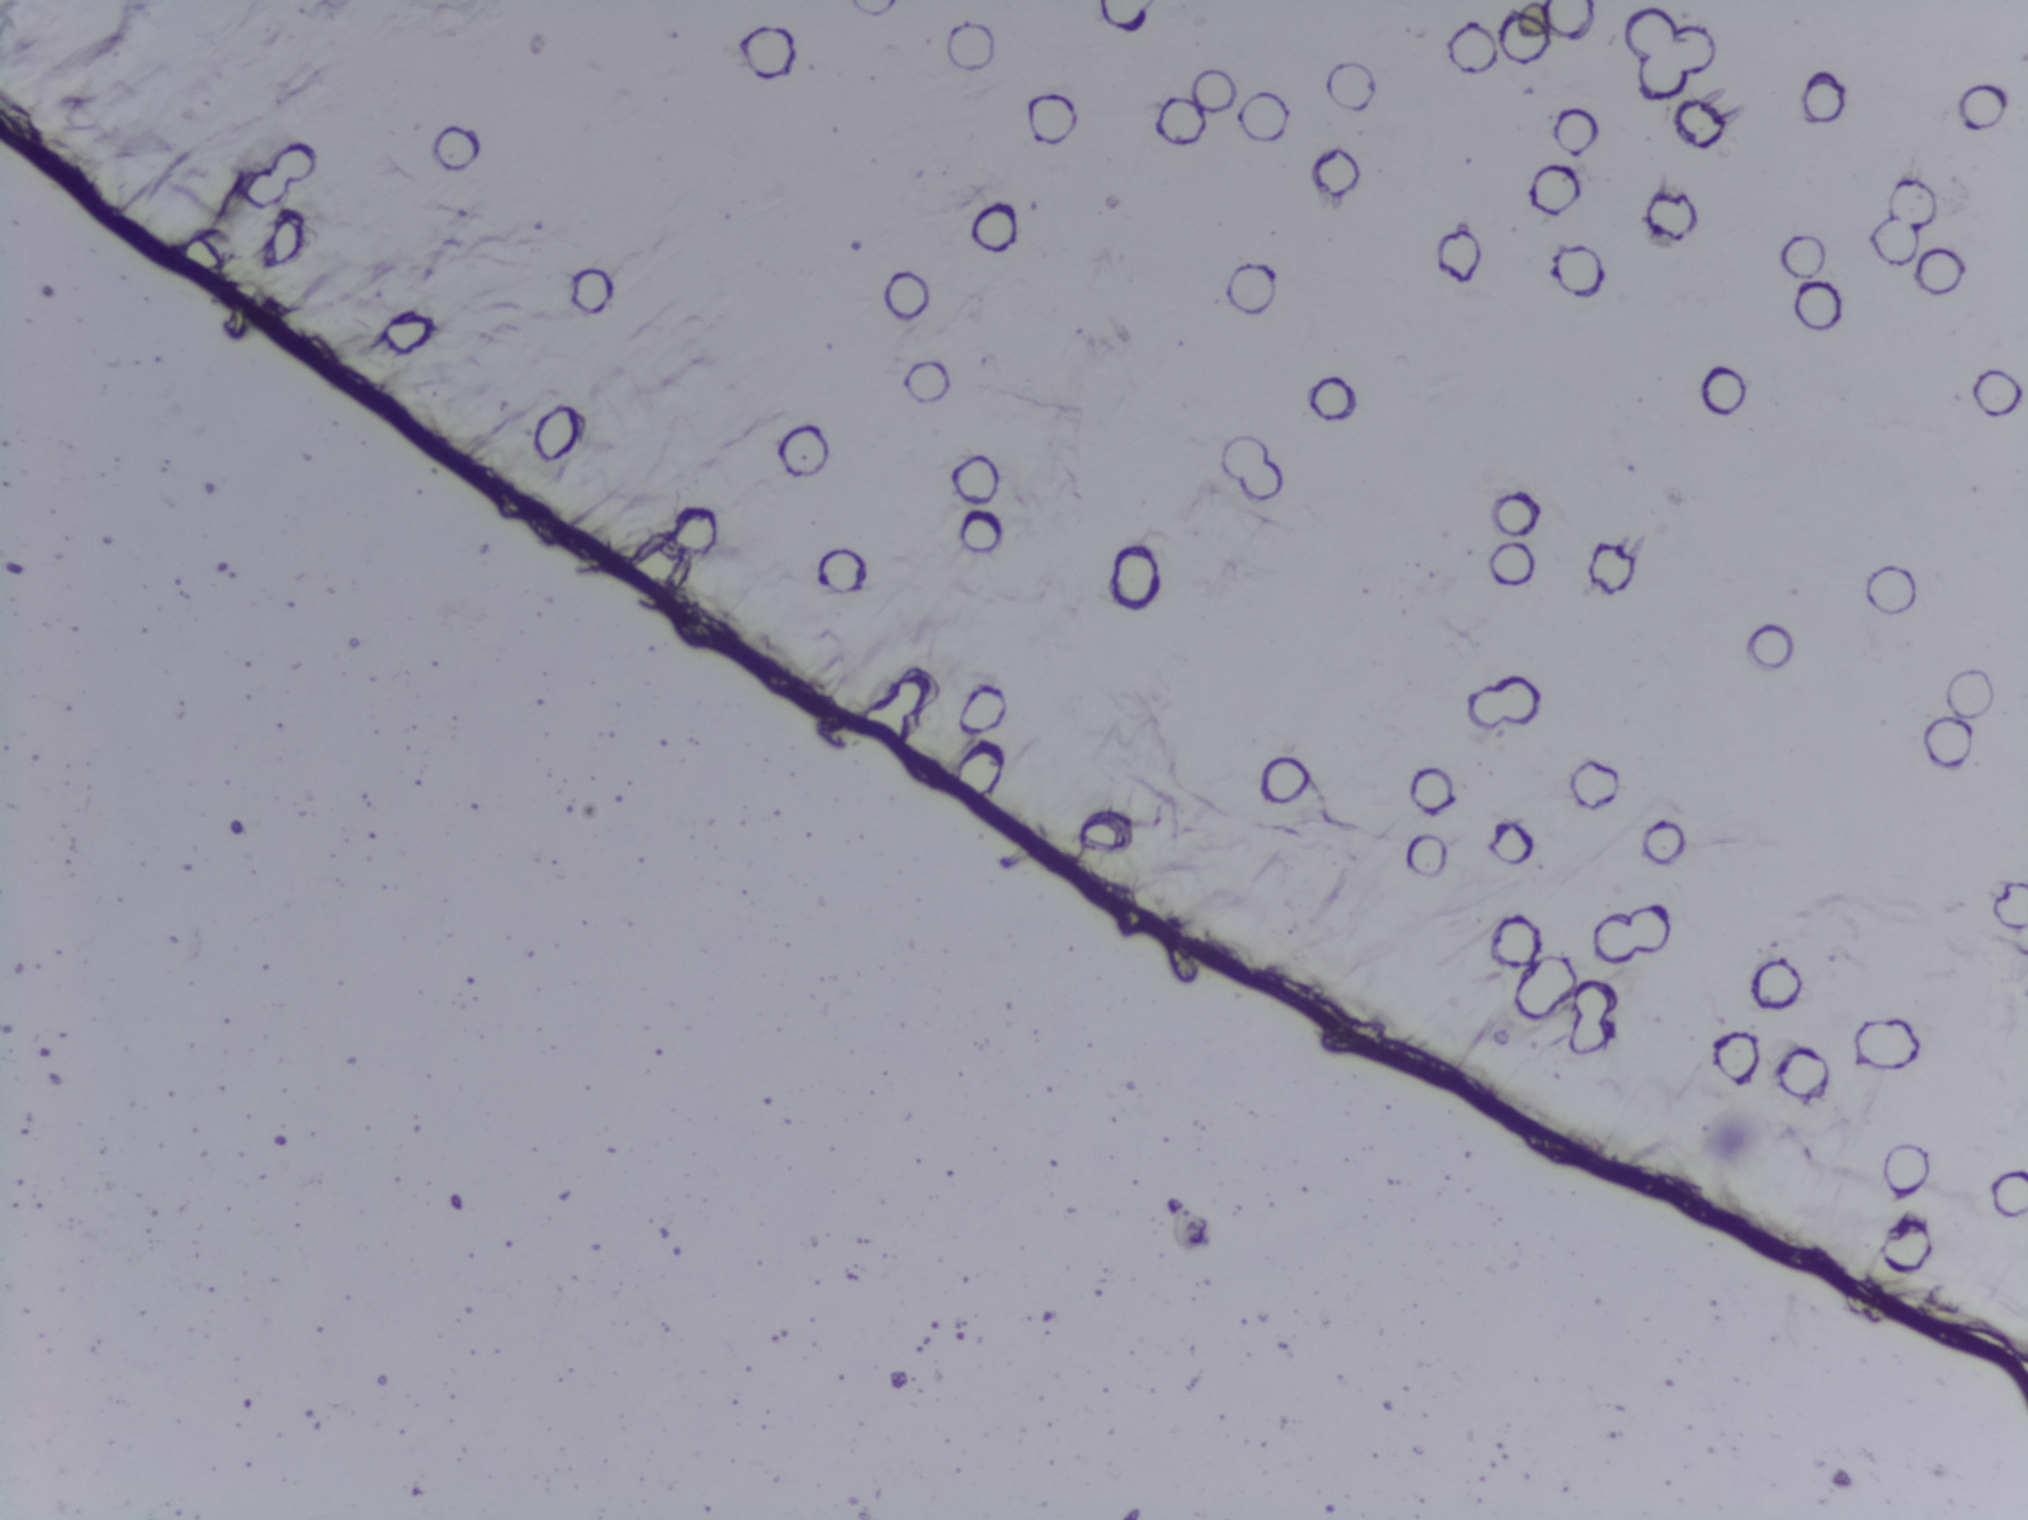
Urine filtration membrane under a 4× objective, photographed by an automated digital microscope. The image covers about 1.5 × 1.1 mm of the membrane.
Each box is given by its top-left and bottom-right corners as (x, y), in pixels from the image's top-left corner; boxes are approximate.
Schistosoma eggs: none outlined.